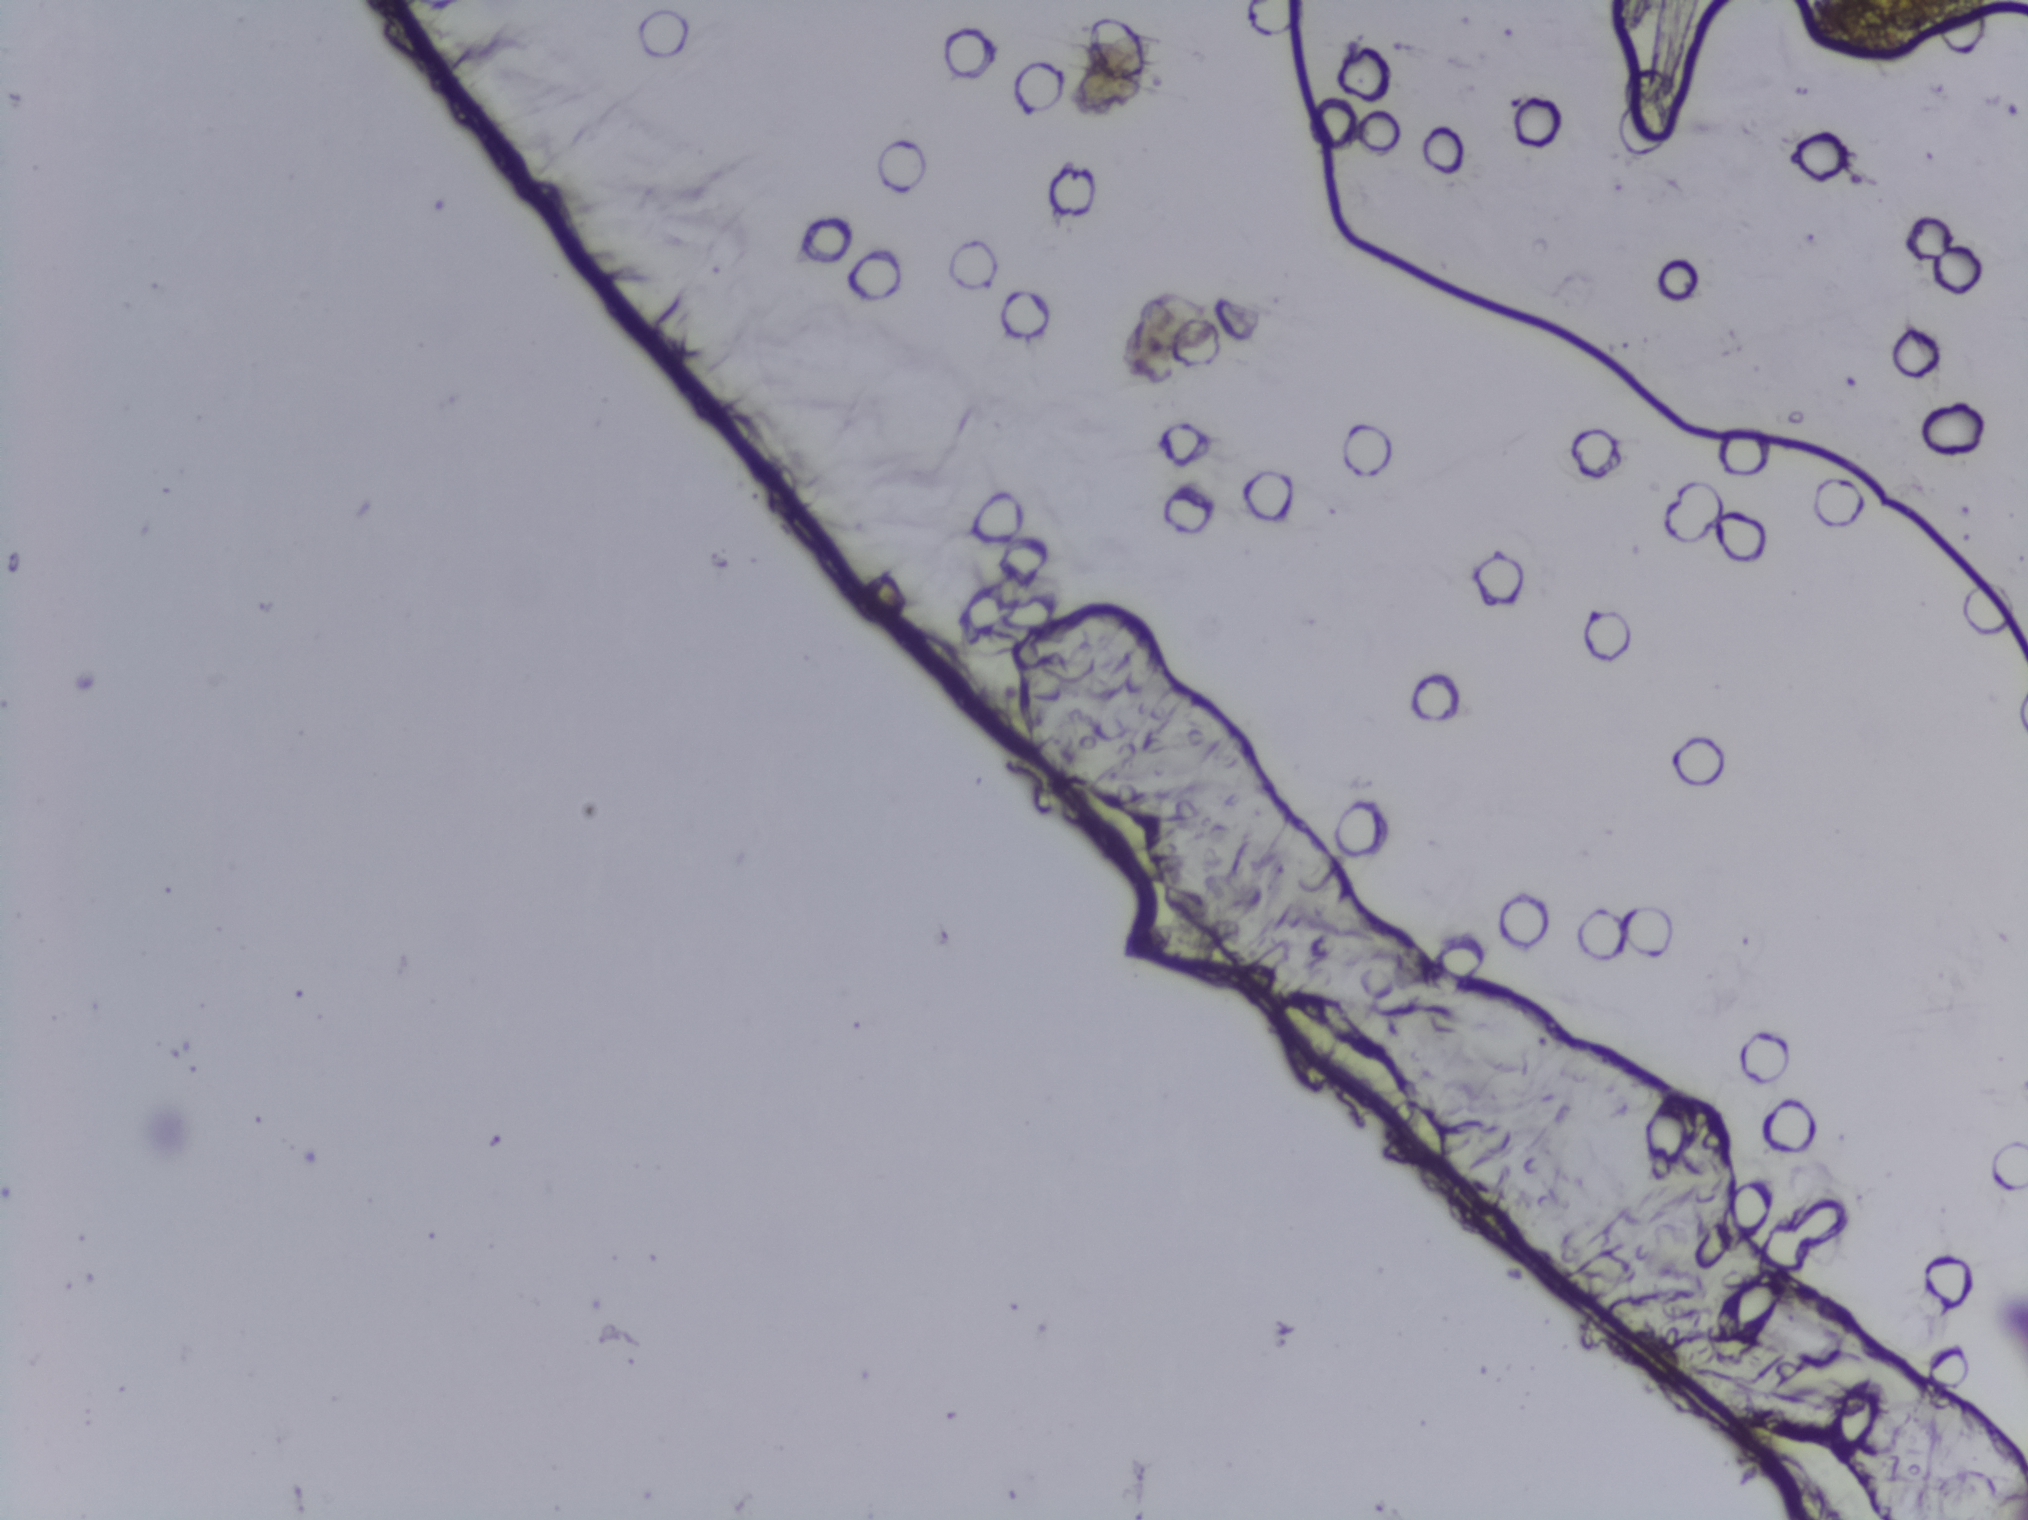
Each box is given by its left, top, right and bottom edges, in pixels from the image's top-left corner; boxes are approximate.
No Schistosoma egg is outlined in this image's expert annotation.
Urine filter membrane photographed through a 4× microscope objective. The field of view is about 1.5 mm × 1.1 mm.